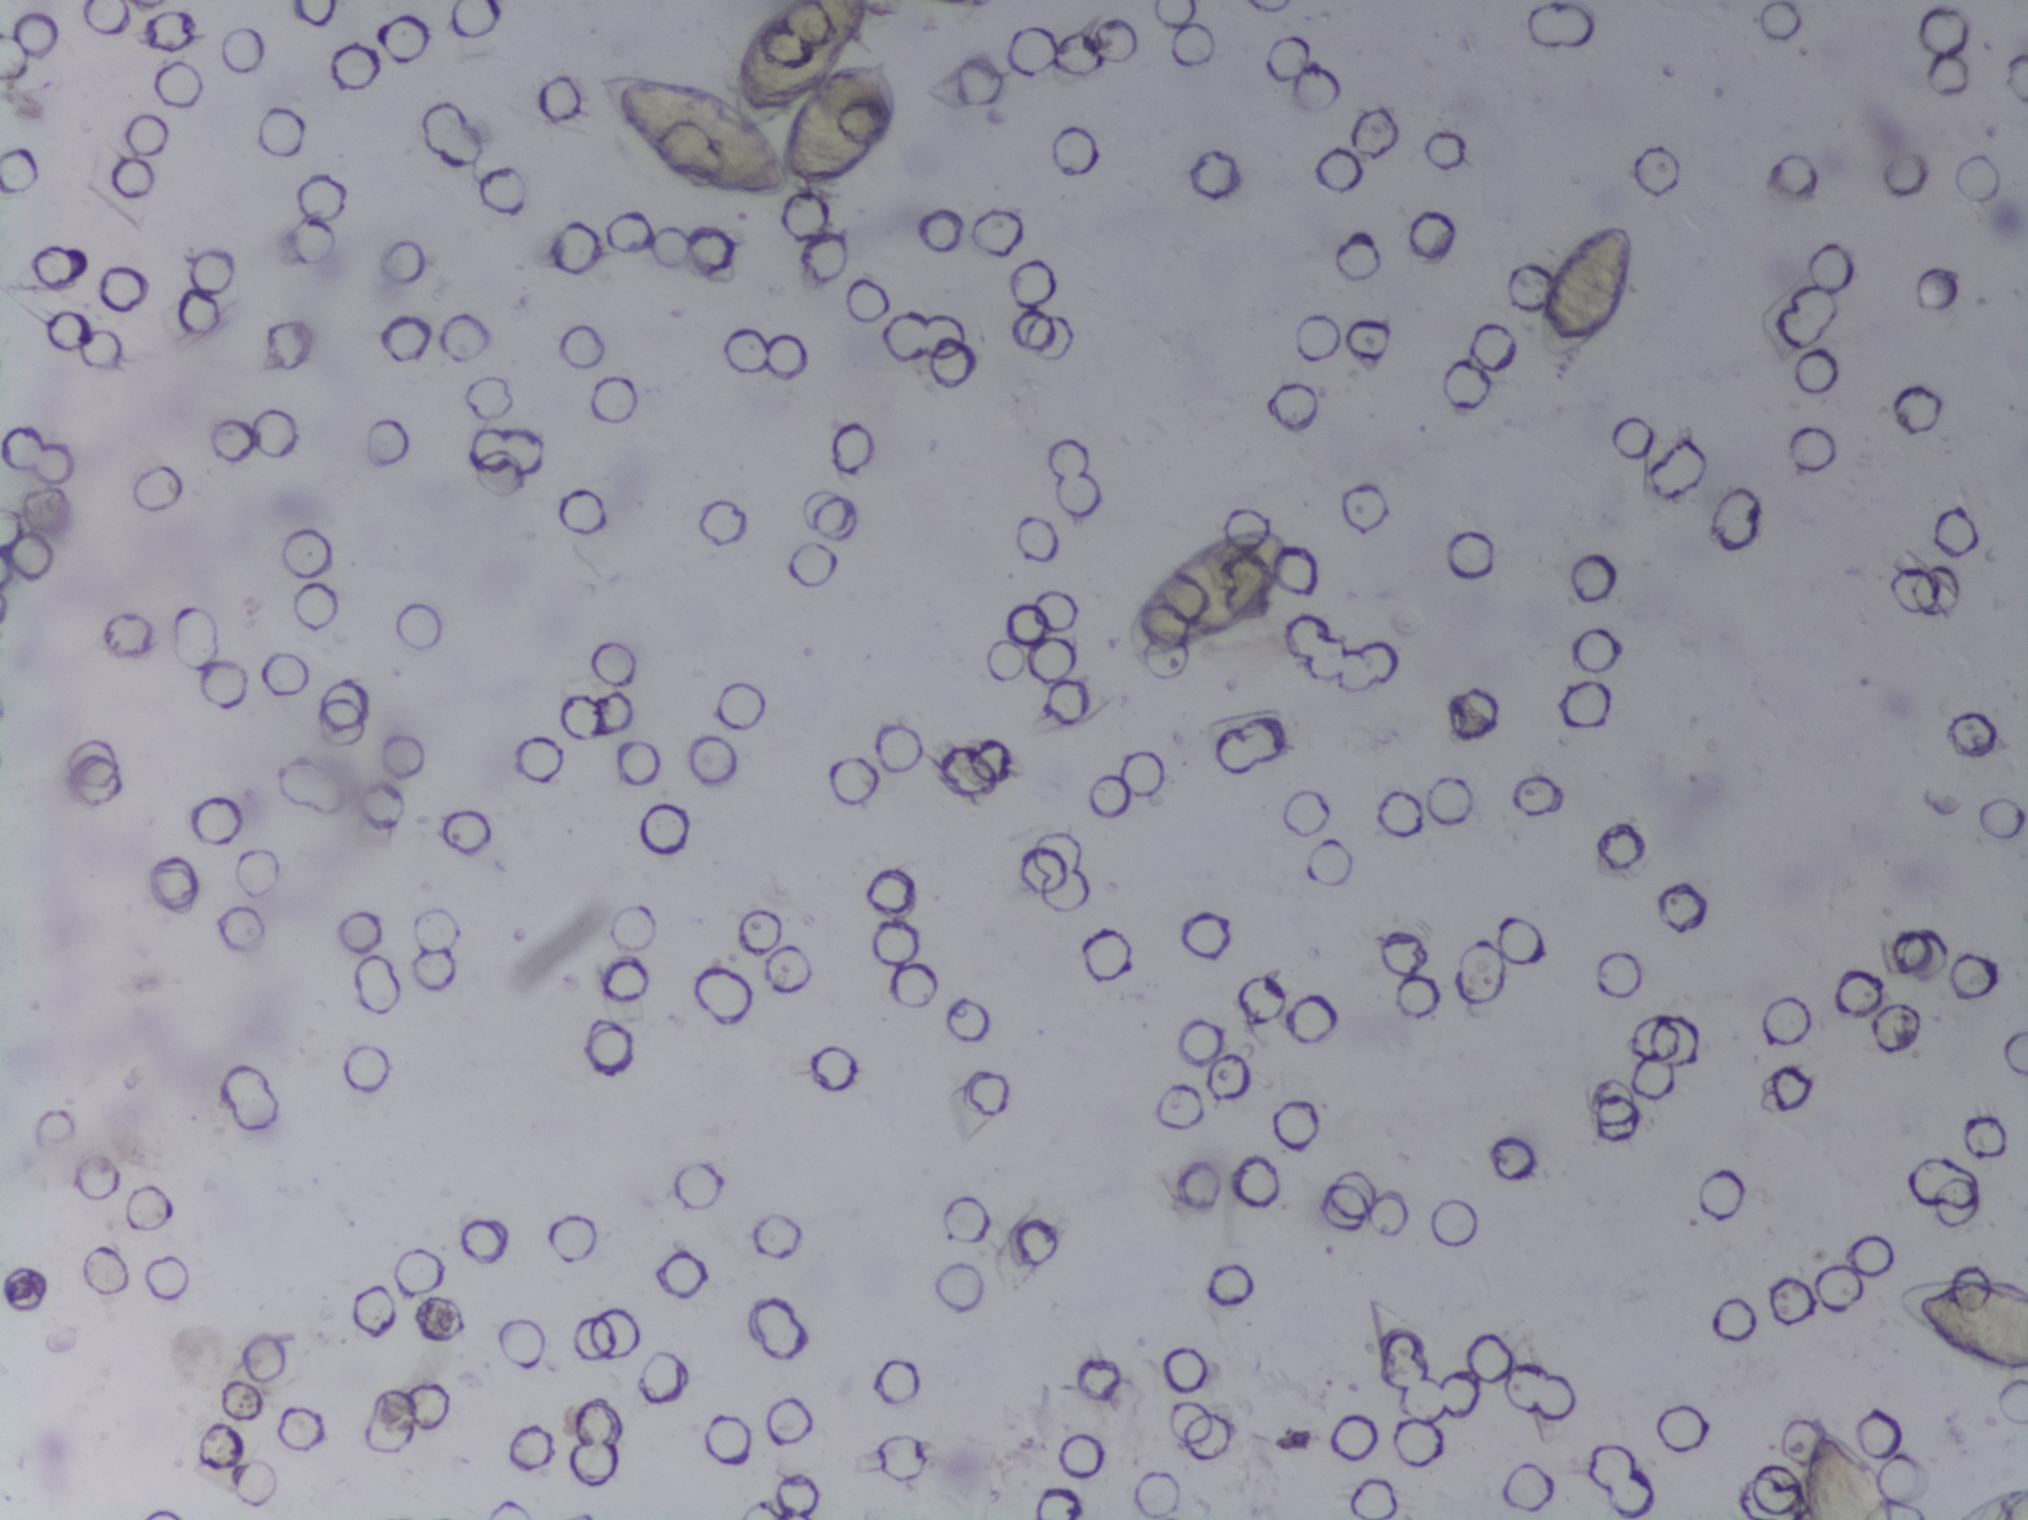
Microscope photograph (4× objective) of a membrane that a urine sample was filtered through. The image covers about 1.5 × 1.1 mm of the membrane.
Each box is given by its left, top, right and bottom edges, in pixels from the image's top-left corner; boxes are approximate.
Areas outlined as Schistosoma eggs, left to right:
1. (left=590, top=0, right=903, bottom=203) (reaching the top edge of the frame)
2. (left=1118, top=519, right=1294, bottom=668)
3. (left=1529, top=218, right=1640, bottom=370)
4. (left=1801, top=1414, right=1905, bottom=1519) (reaching the bottom edge of the frame)
5. (left=1891, top=1274, right=2027, bottom=1376) (reaching the right edge of the frame)
An outlined area can hold more than one egg.